Photomicrograph of a urine filtration membrane, 4× objective.
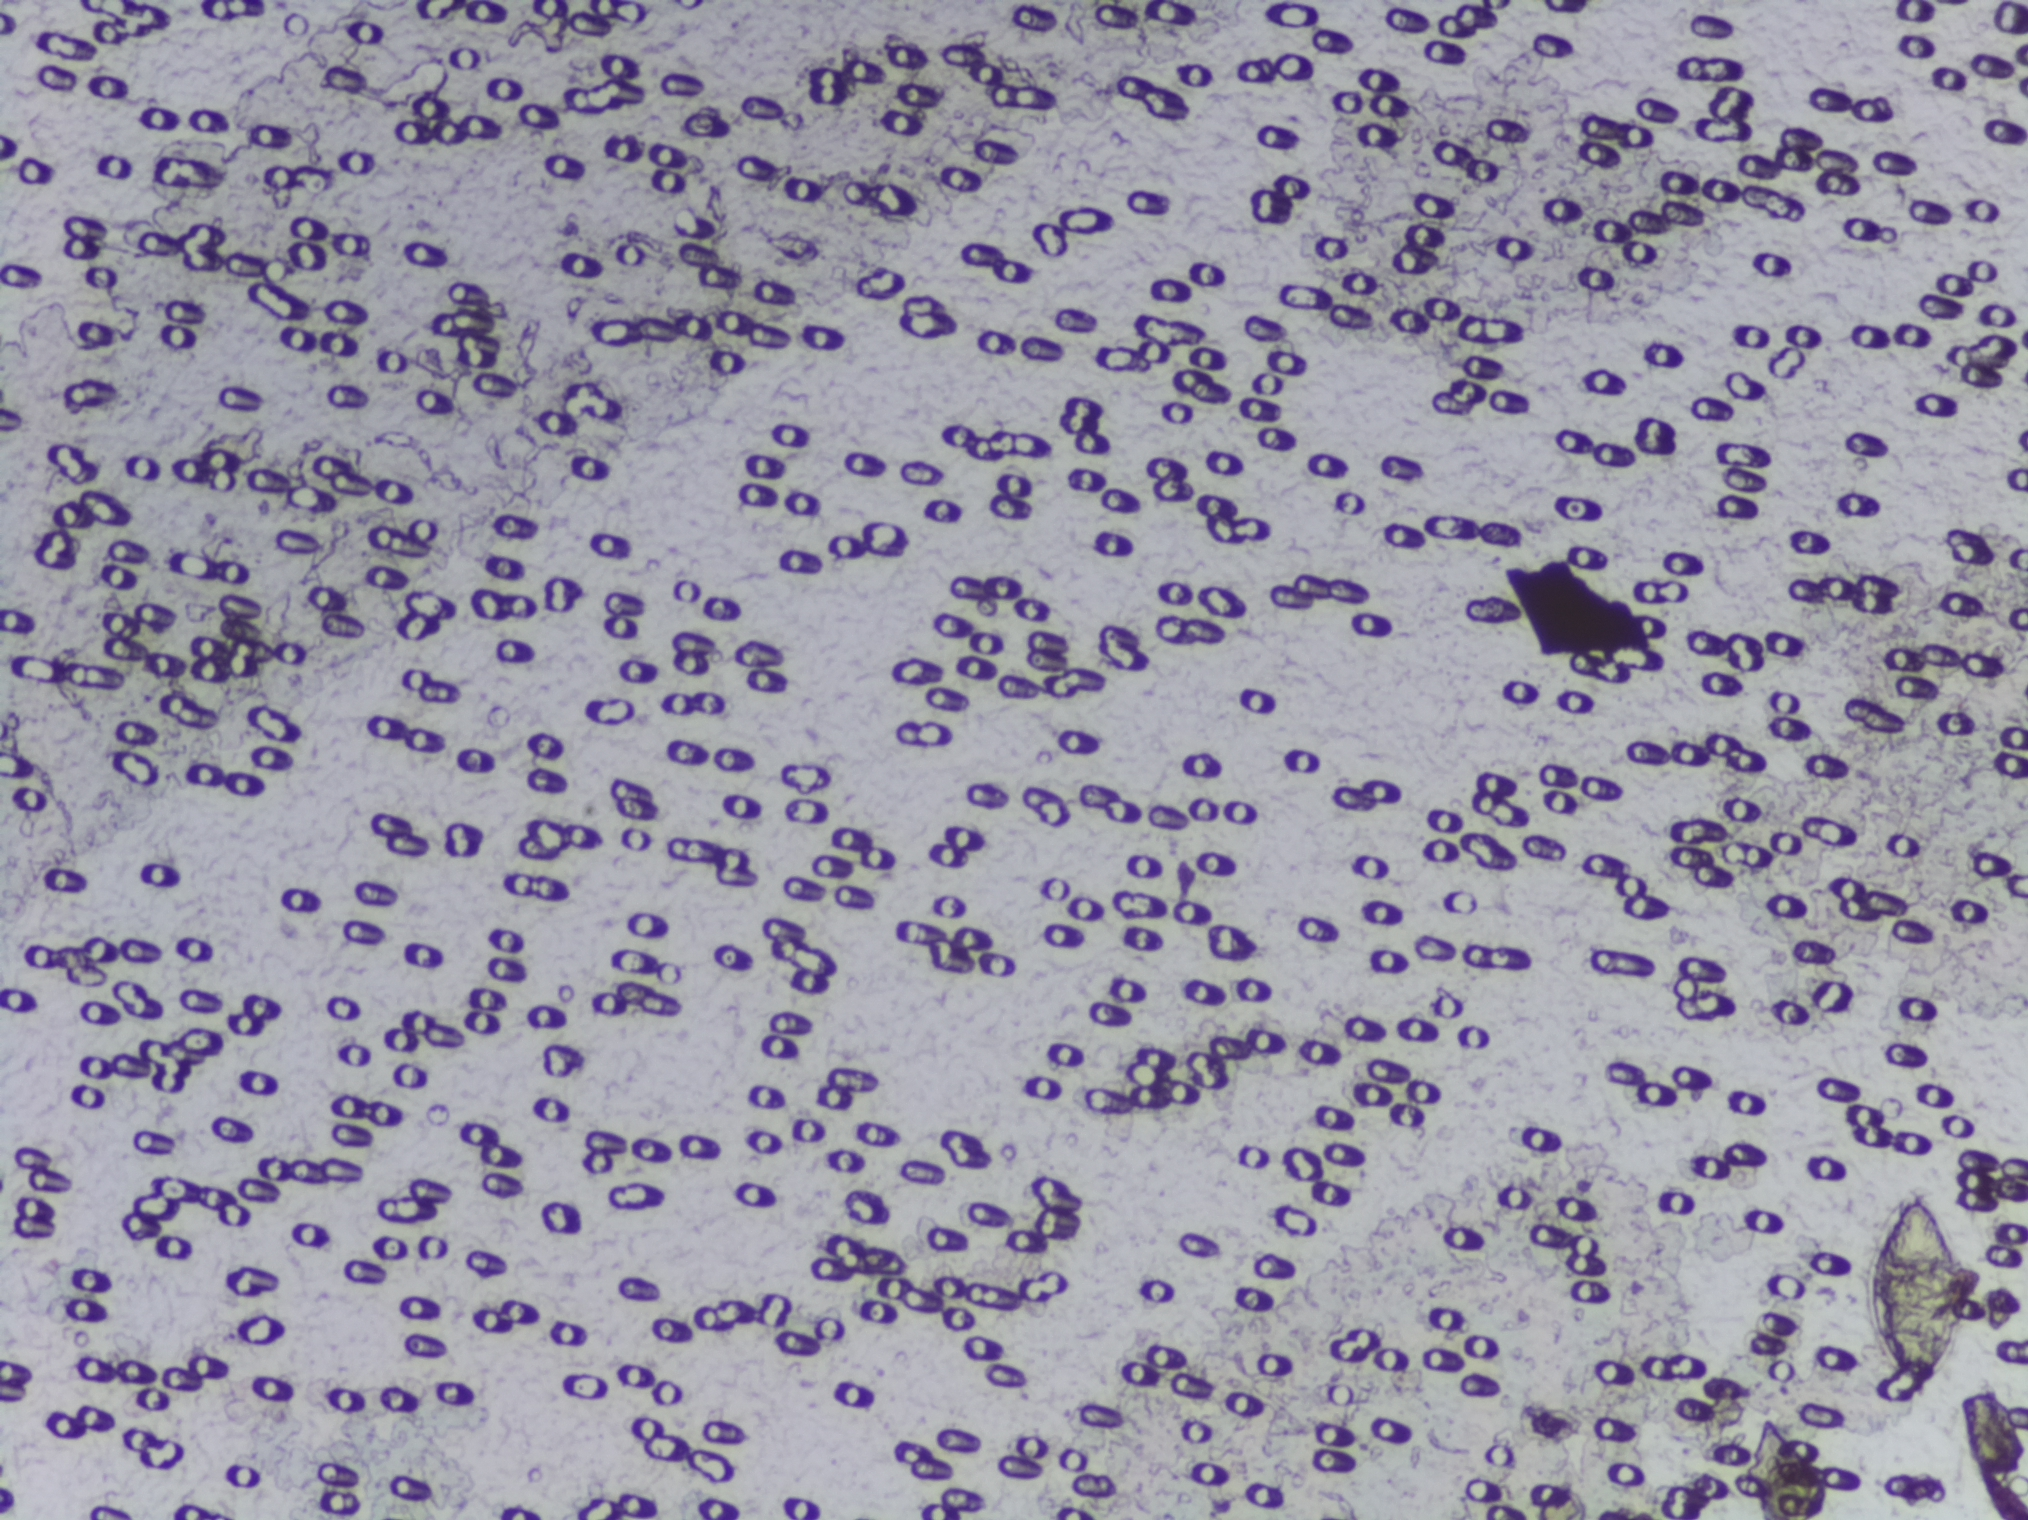
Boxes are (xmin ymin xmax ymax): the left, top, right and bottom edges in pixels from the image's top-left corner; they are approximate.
Schistosoma eggs are outlined in one area of this image: (xmin=1865 ymin=1173 xmax=1971 ymax=1422). Marked pixels, not the box around them: about 0.7% of the image. A single outlined area may contain several eggs. Any one outlined egg may, rarely, be S. mansoni rather than S. haematobium.